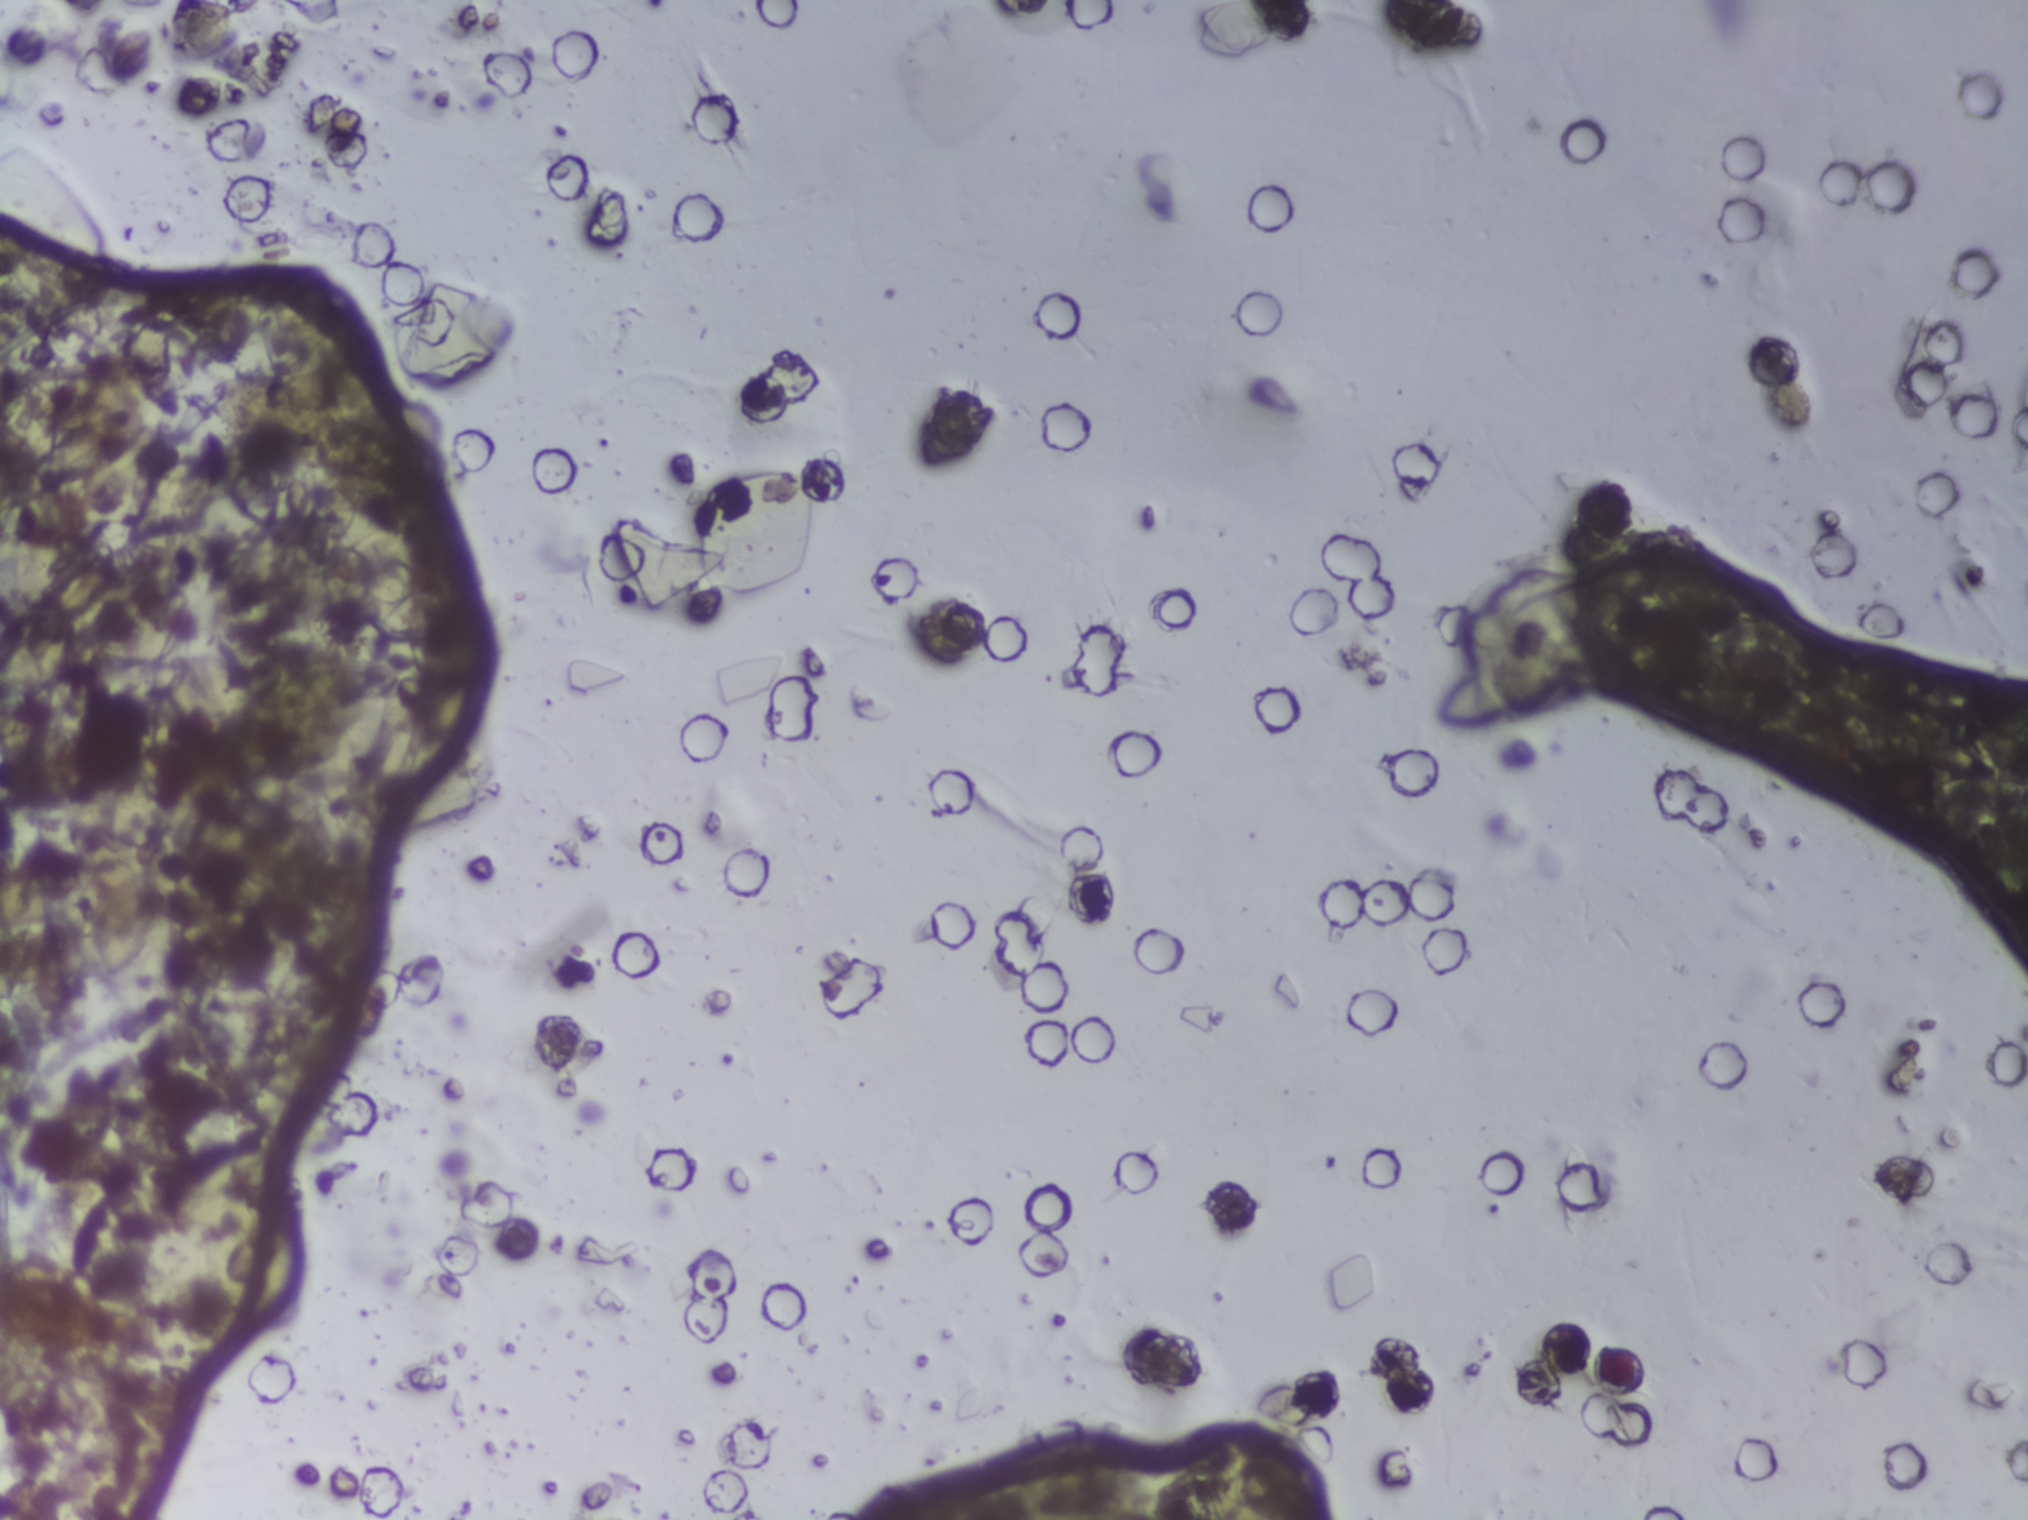
Photomicrograph of a urine filtration membrane, 4× objective. Field of view: about 1.5 mm wide and 1.1 mm high.
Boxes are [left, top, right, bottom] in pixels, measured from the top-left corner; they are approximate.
The expert annotation marks no Schistosoma egg in this field of view.